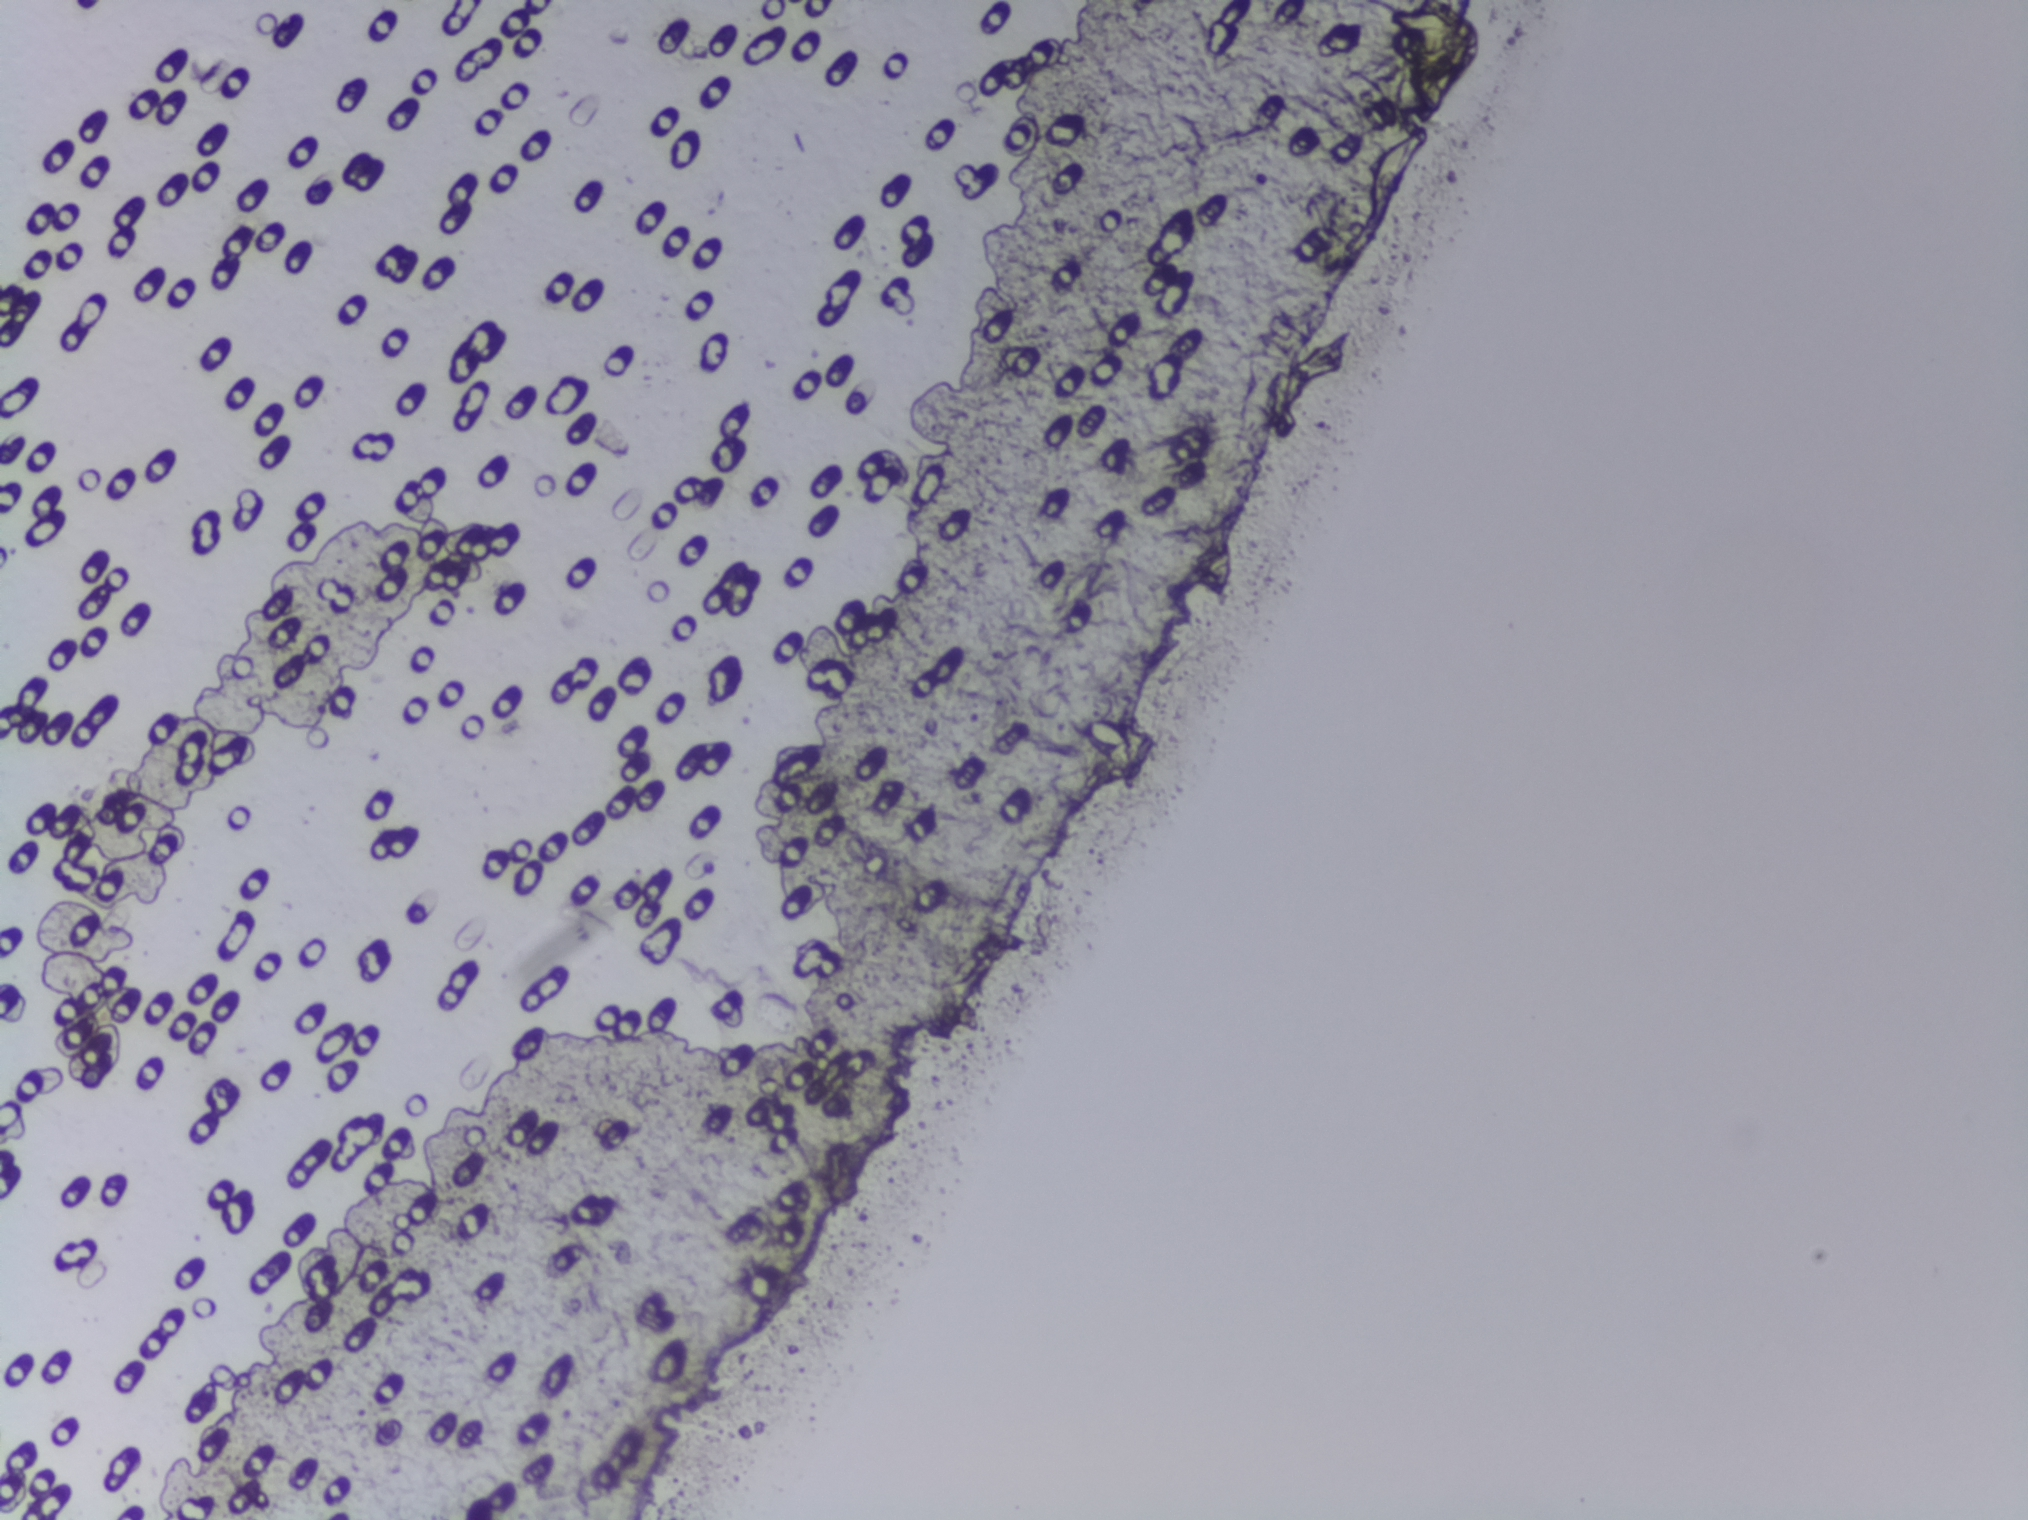
One field of view of a urine filter membrane, 4× objective, 2028 × 1520 pixels.
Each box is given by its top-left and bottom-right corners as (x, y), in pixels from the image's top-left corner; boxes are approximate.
The expert annotation outlines no Schistosoma egg in this image.